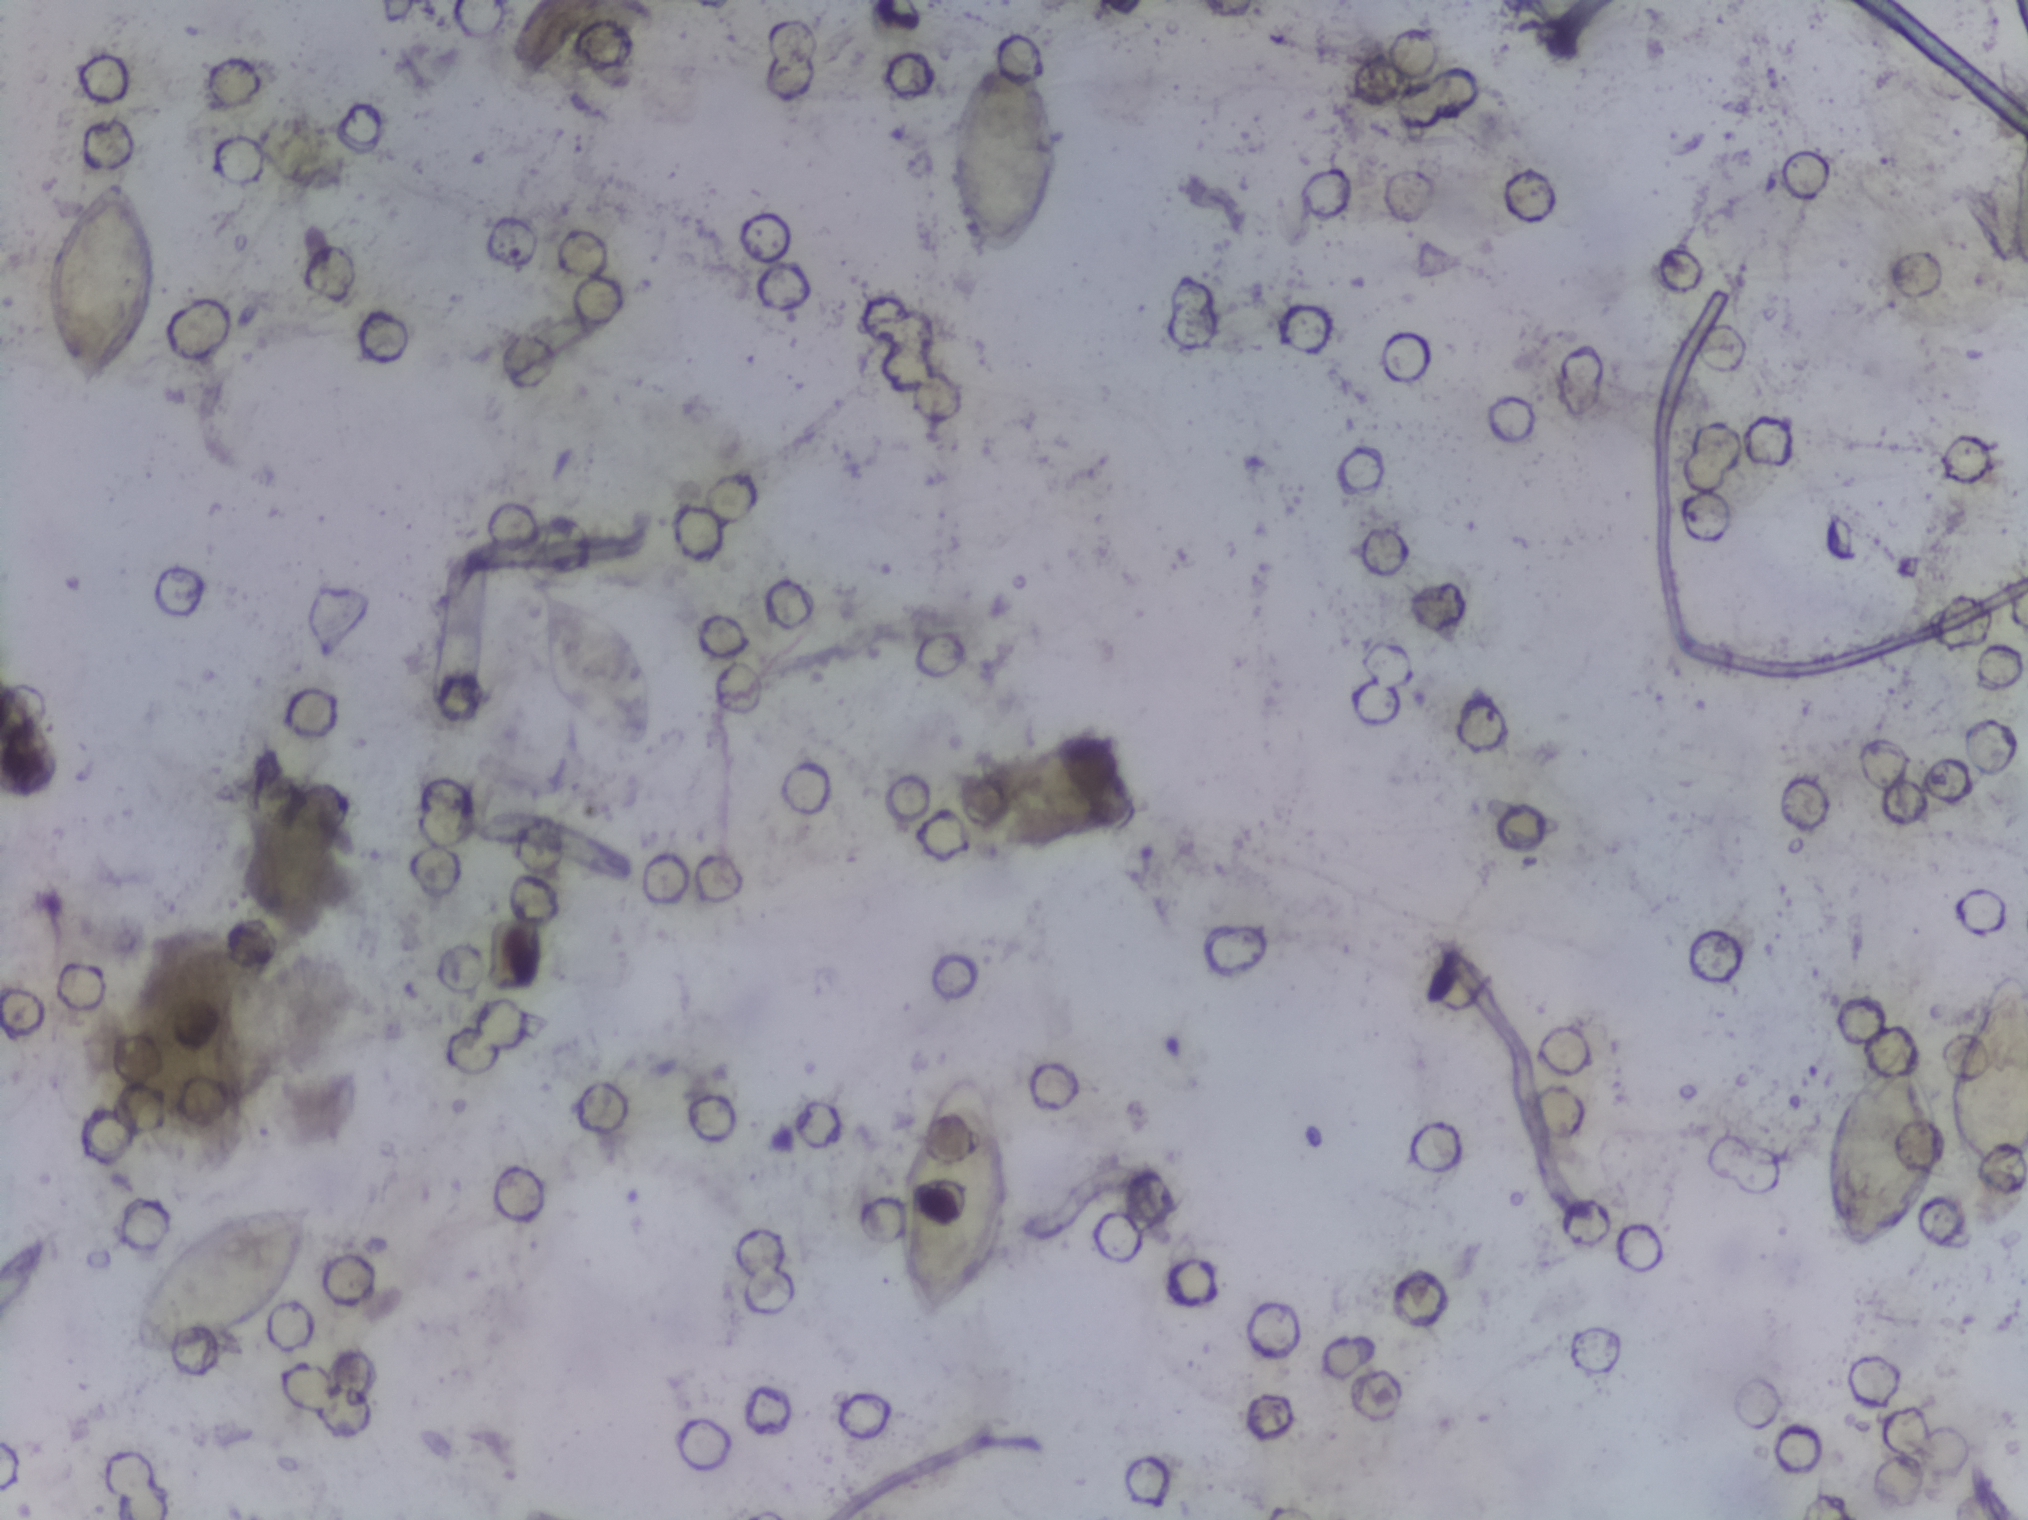
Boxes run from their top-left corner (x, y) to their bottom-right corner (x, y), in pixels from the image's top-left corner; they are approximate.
Findings: seven areas outlined as Schistosoma eggs. Locations: (38, 172) to (160, 400); (128, 1195) to (316, 1352); (539, 581) to (653, 751); (896, 1074) to (1013, 1327); (945, 34) to (1059, 256); (1821, 1034) to (1940, 1257); (1947, 964) to (2027, 1211) (reaching the right edge of the frame). Eggs that touch can end up inside the same outlined area.
Photograph from an automated digital microscope: urine filter membrane, 4× objective. The field of view is about 1.5 mm × 1.1 mm.